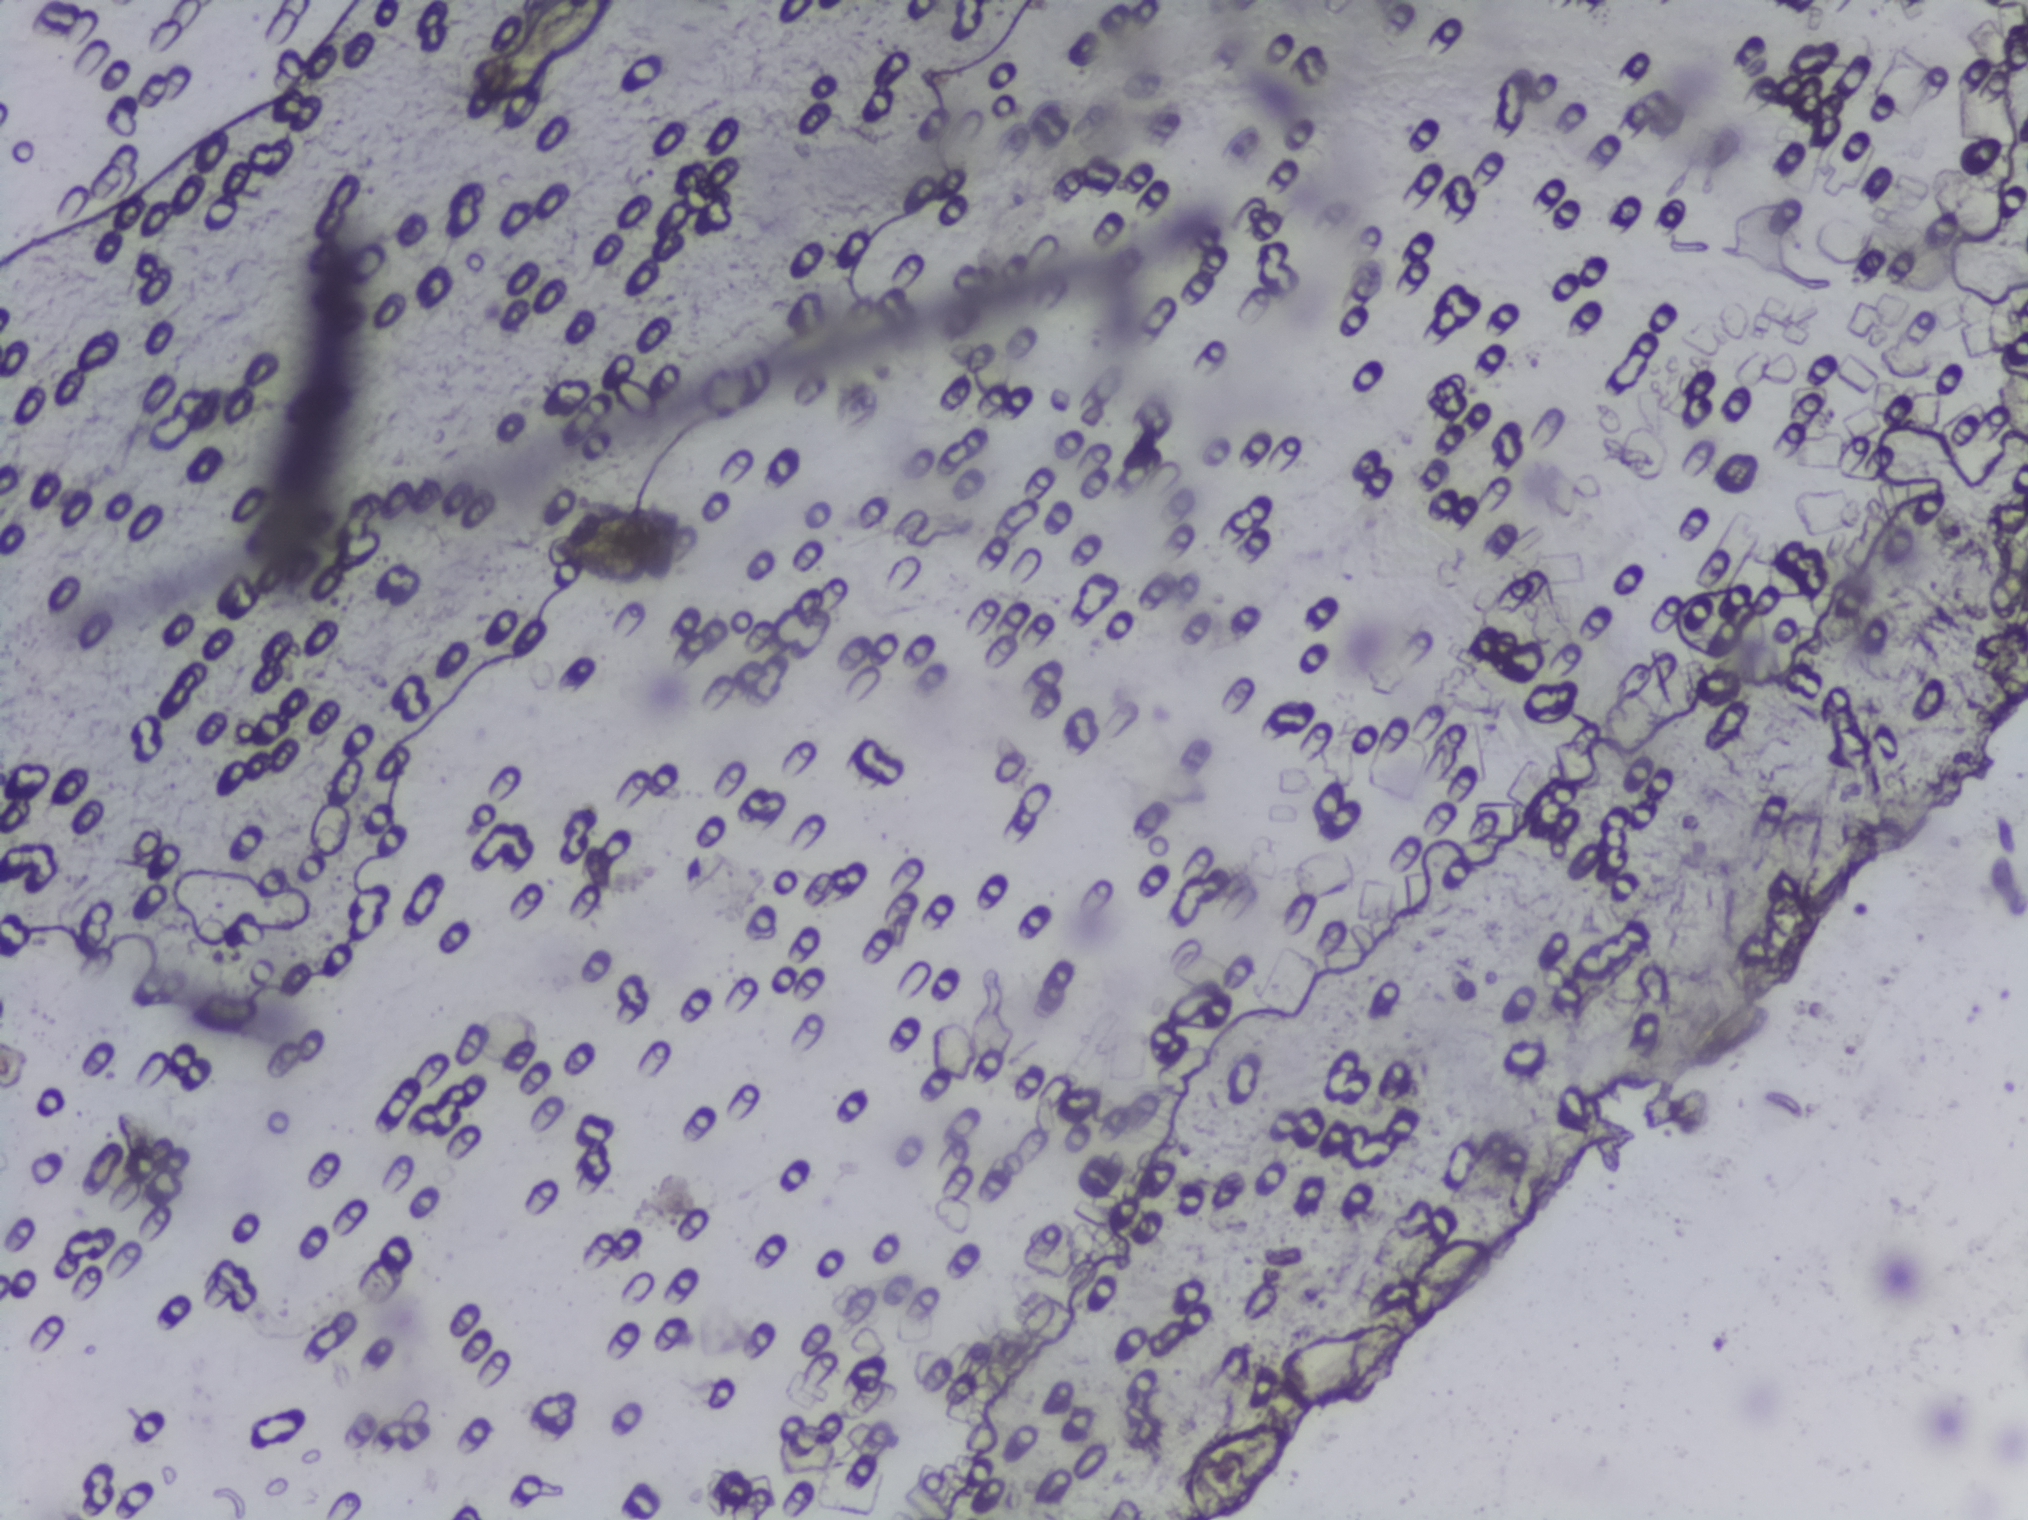
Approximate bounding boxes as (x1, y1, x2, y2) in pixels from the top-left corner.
The expert annotation marks no Schistosoma egg in this field of view.
Urine filter membrane photographed through a 4× microscope objective.